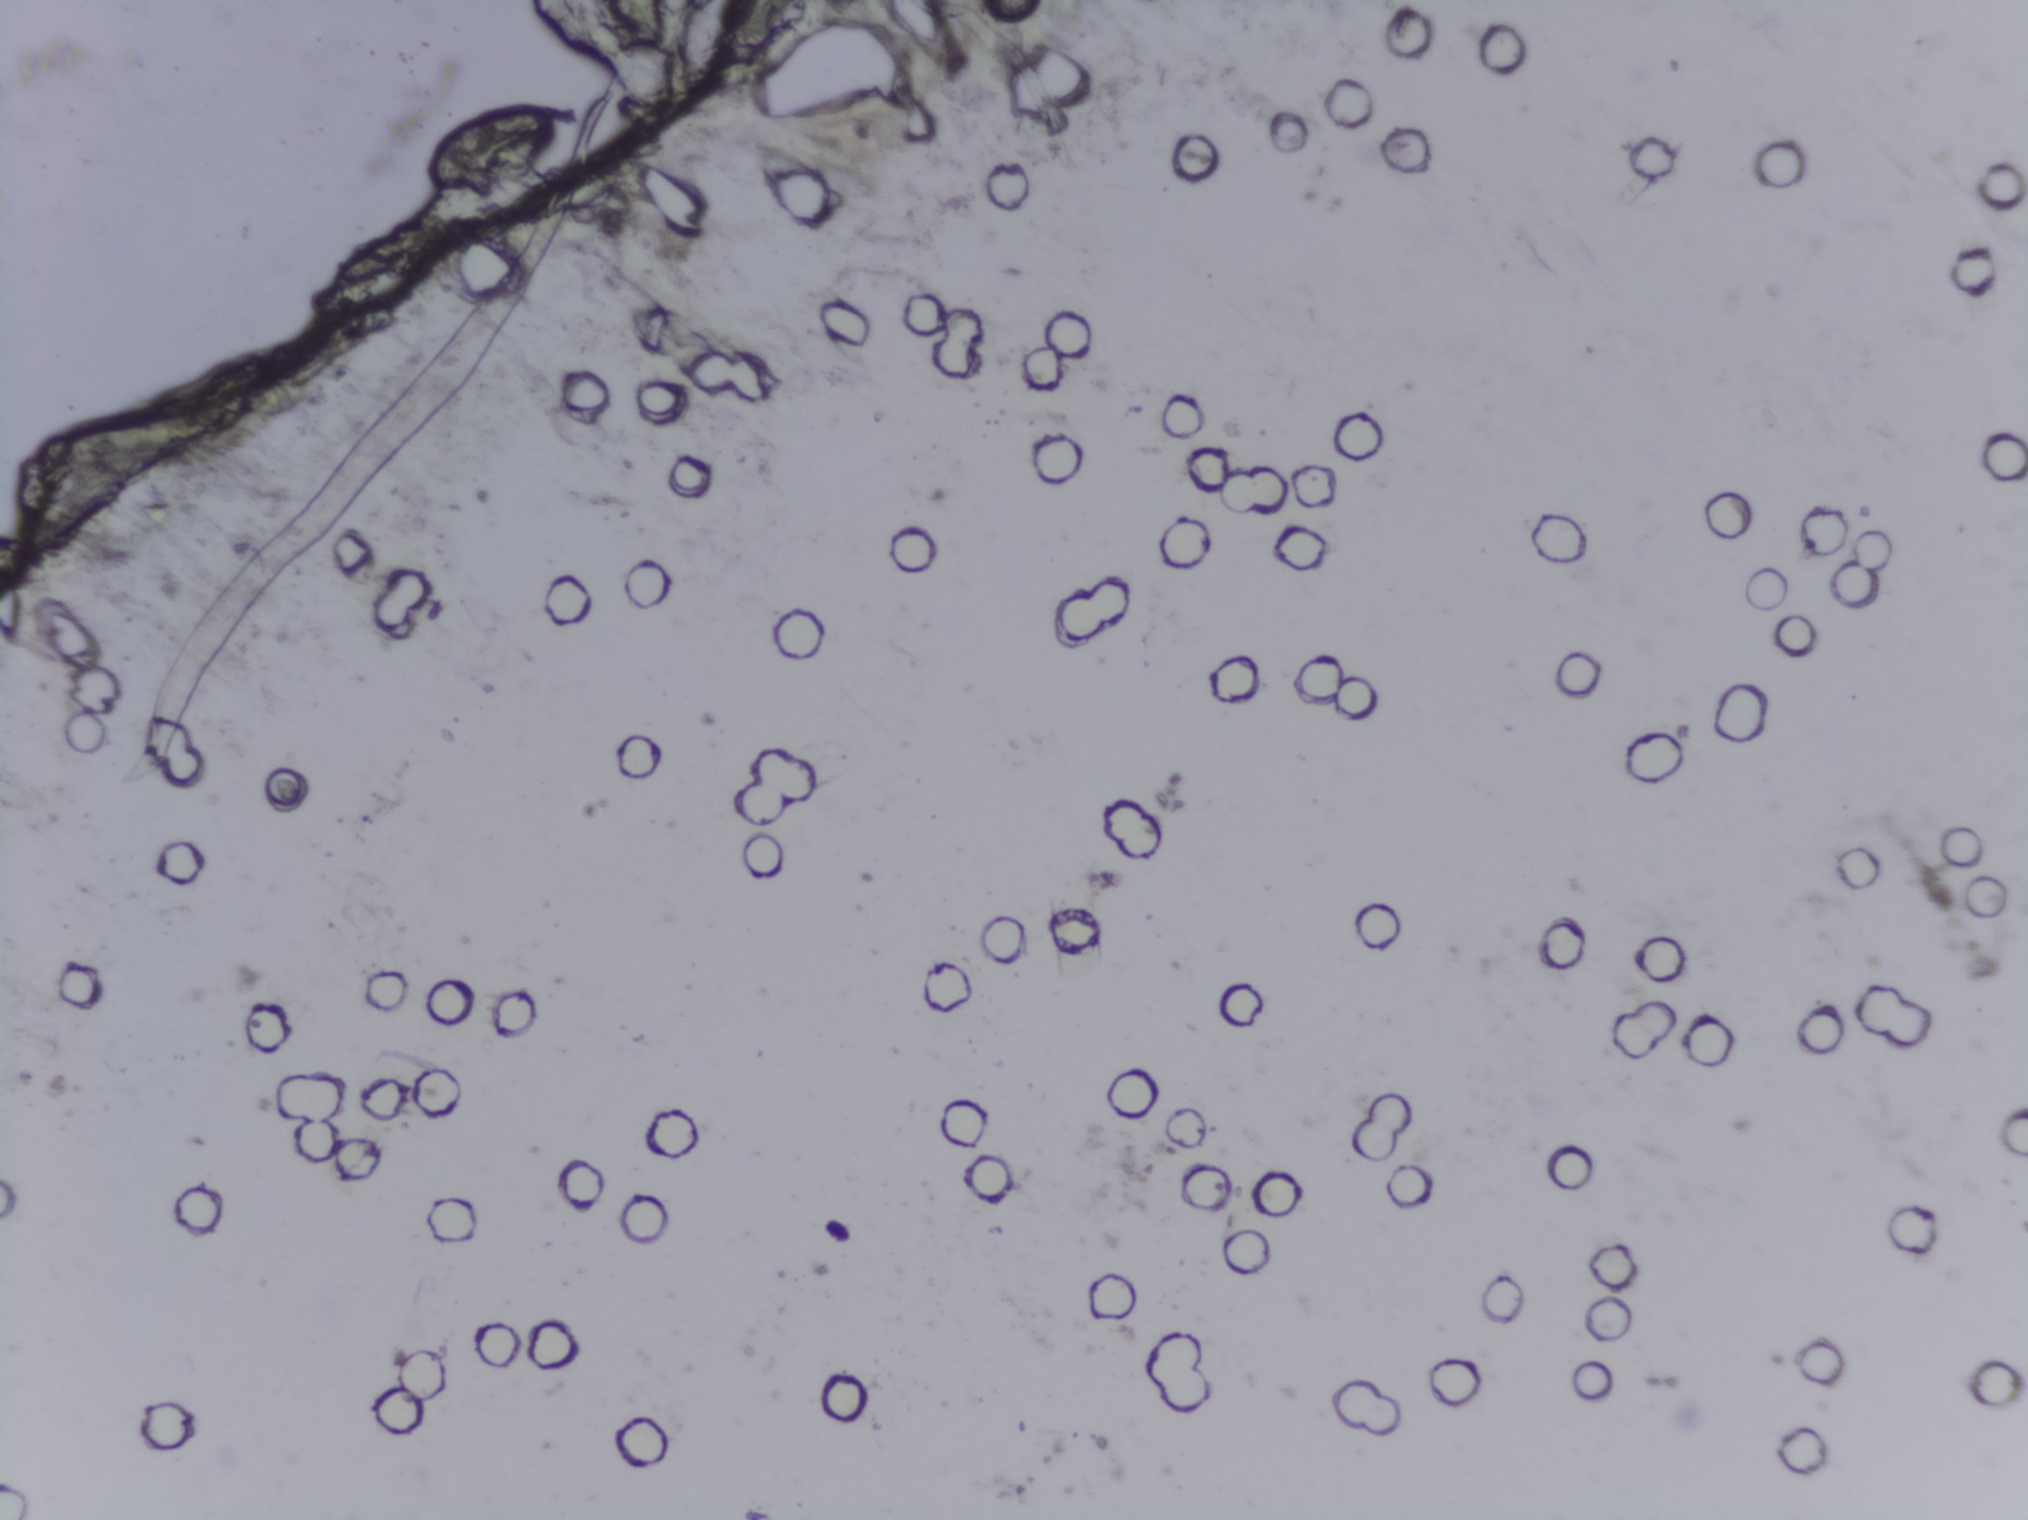
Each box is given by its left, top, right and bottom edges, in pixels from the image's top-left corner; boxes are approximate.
No area of this image was outlined as a Schistosoma egg.
Microscope photograph (4× objective) of a membrane that a urine sample was filtered through.